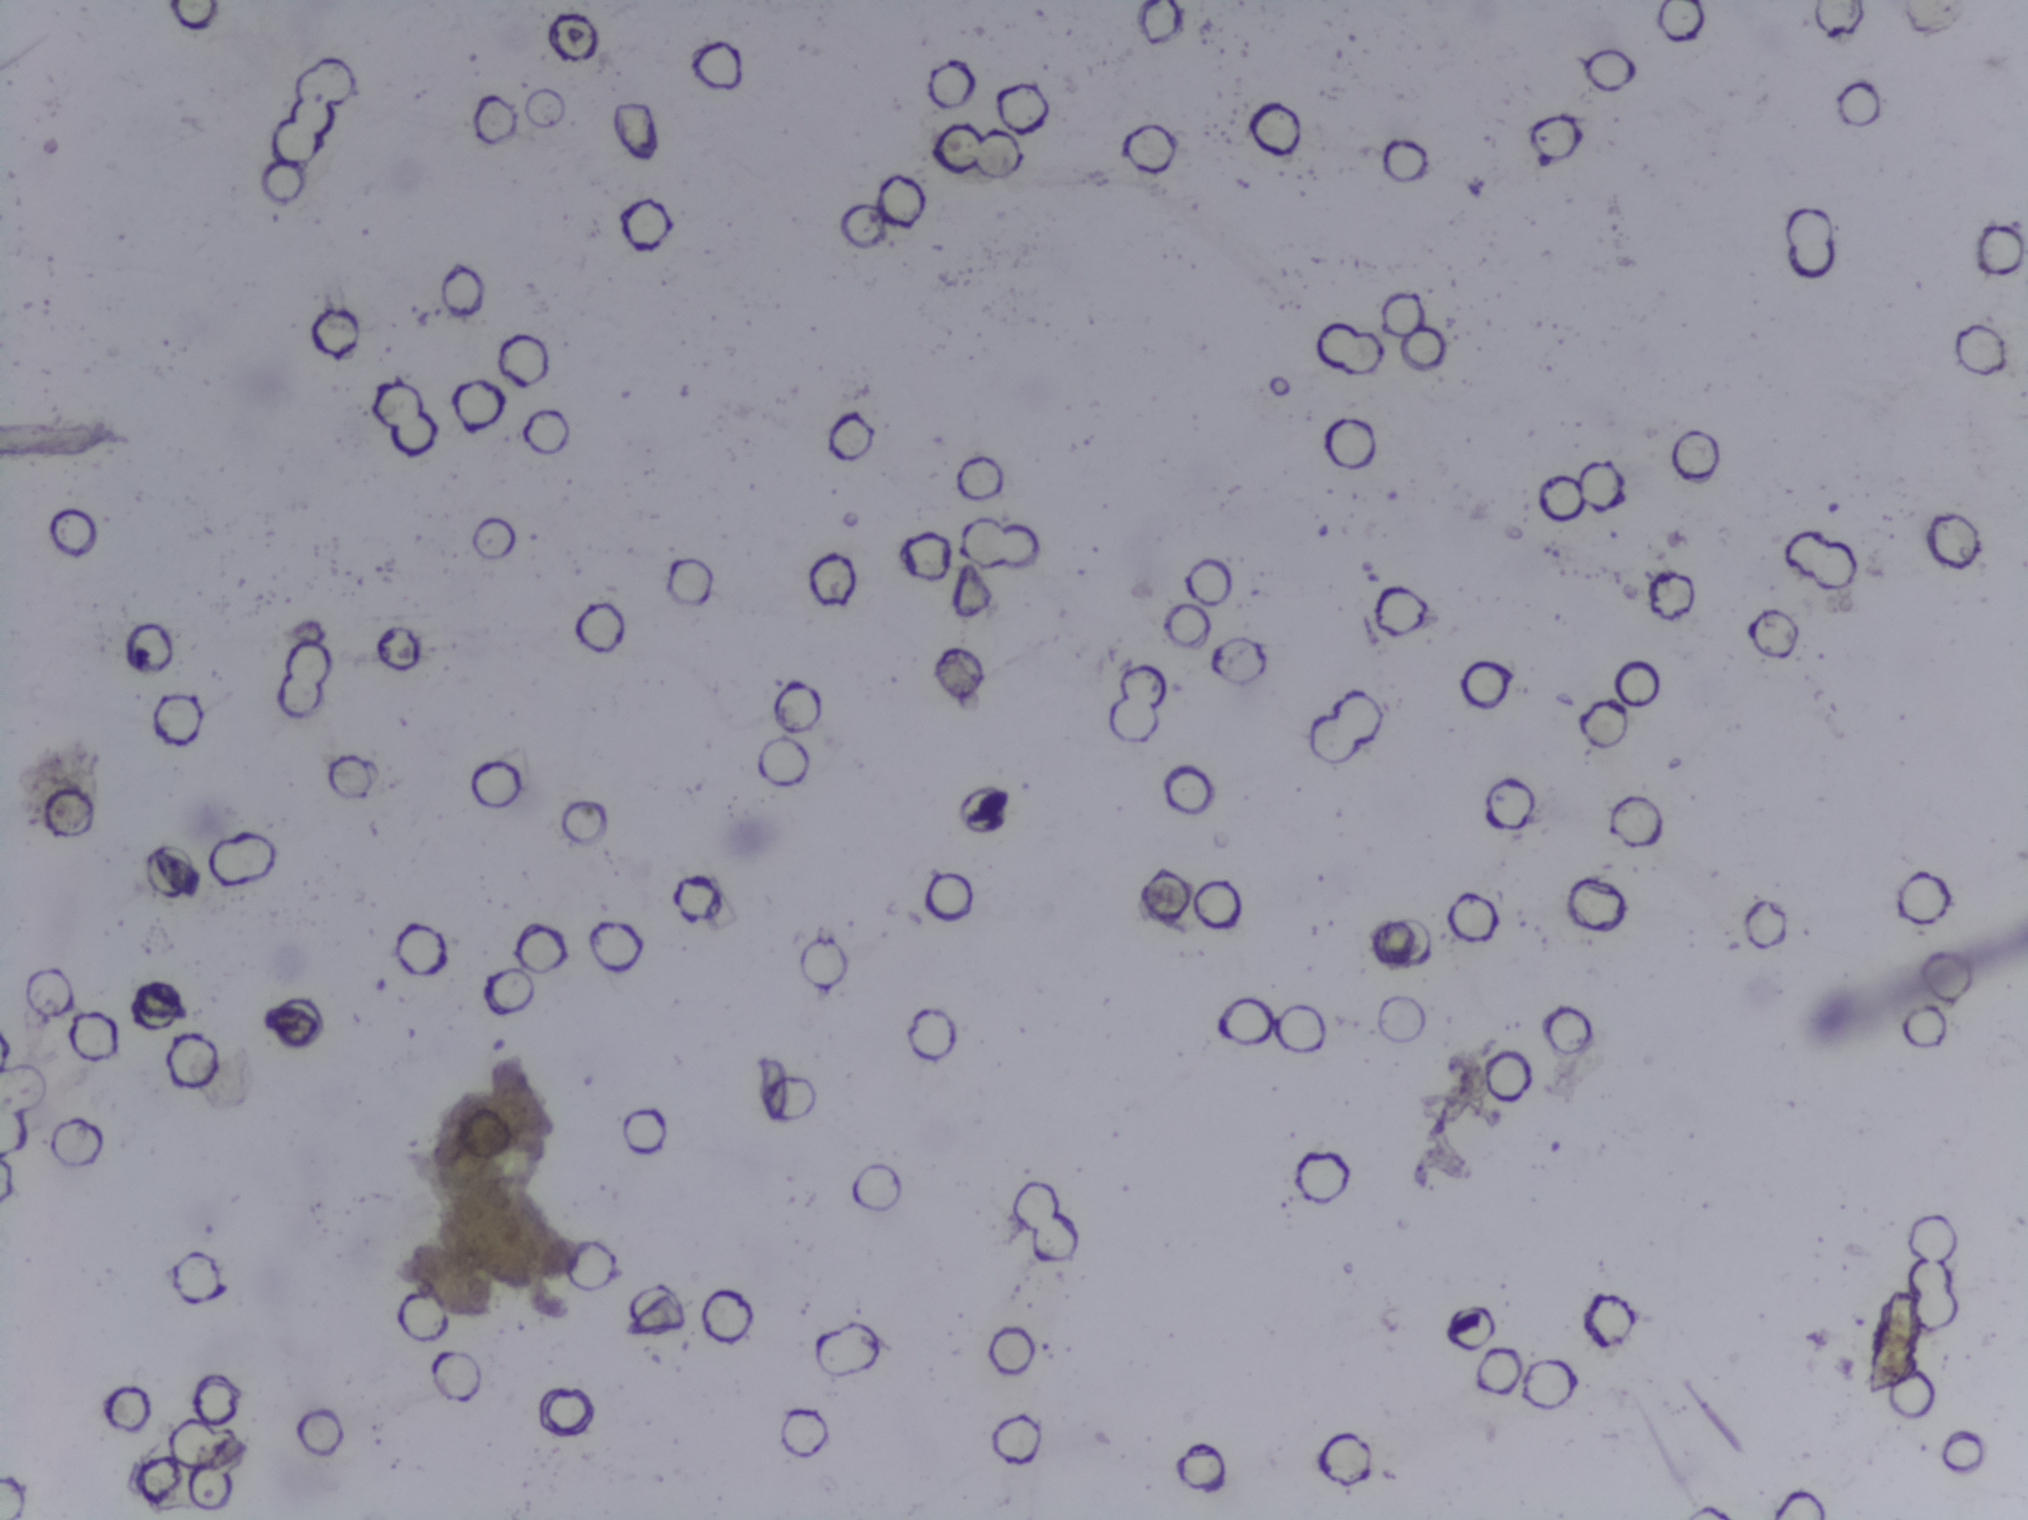
Photomicrograph of a urine filtration membrane, 4× objective.
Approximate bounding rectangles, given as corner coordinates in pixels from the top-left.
Schistosoma eggs: none outlined.